One field of view of a urine filter membrane, 4× objective, 2028 × 1520 pixels.
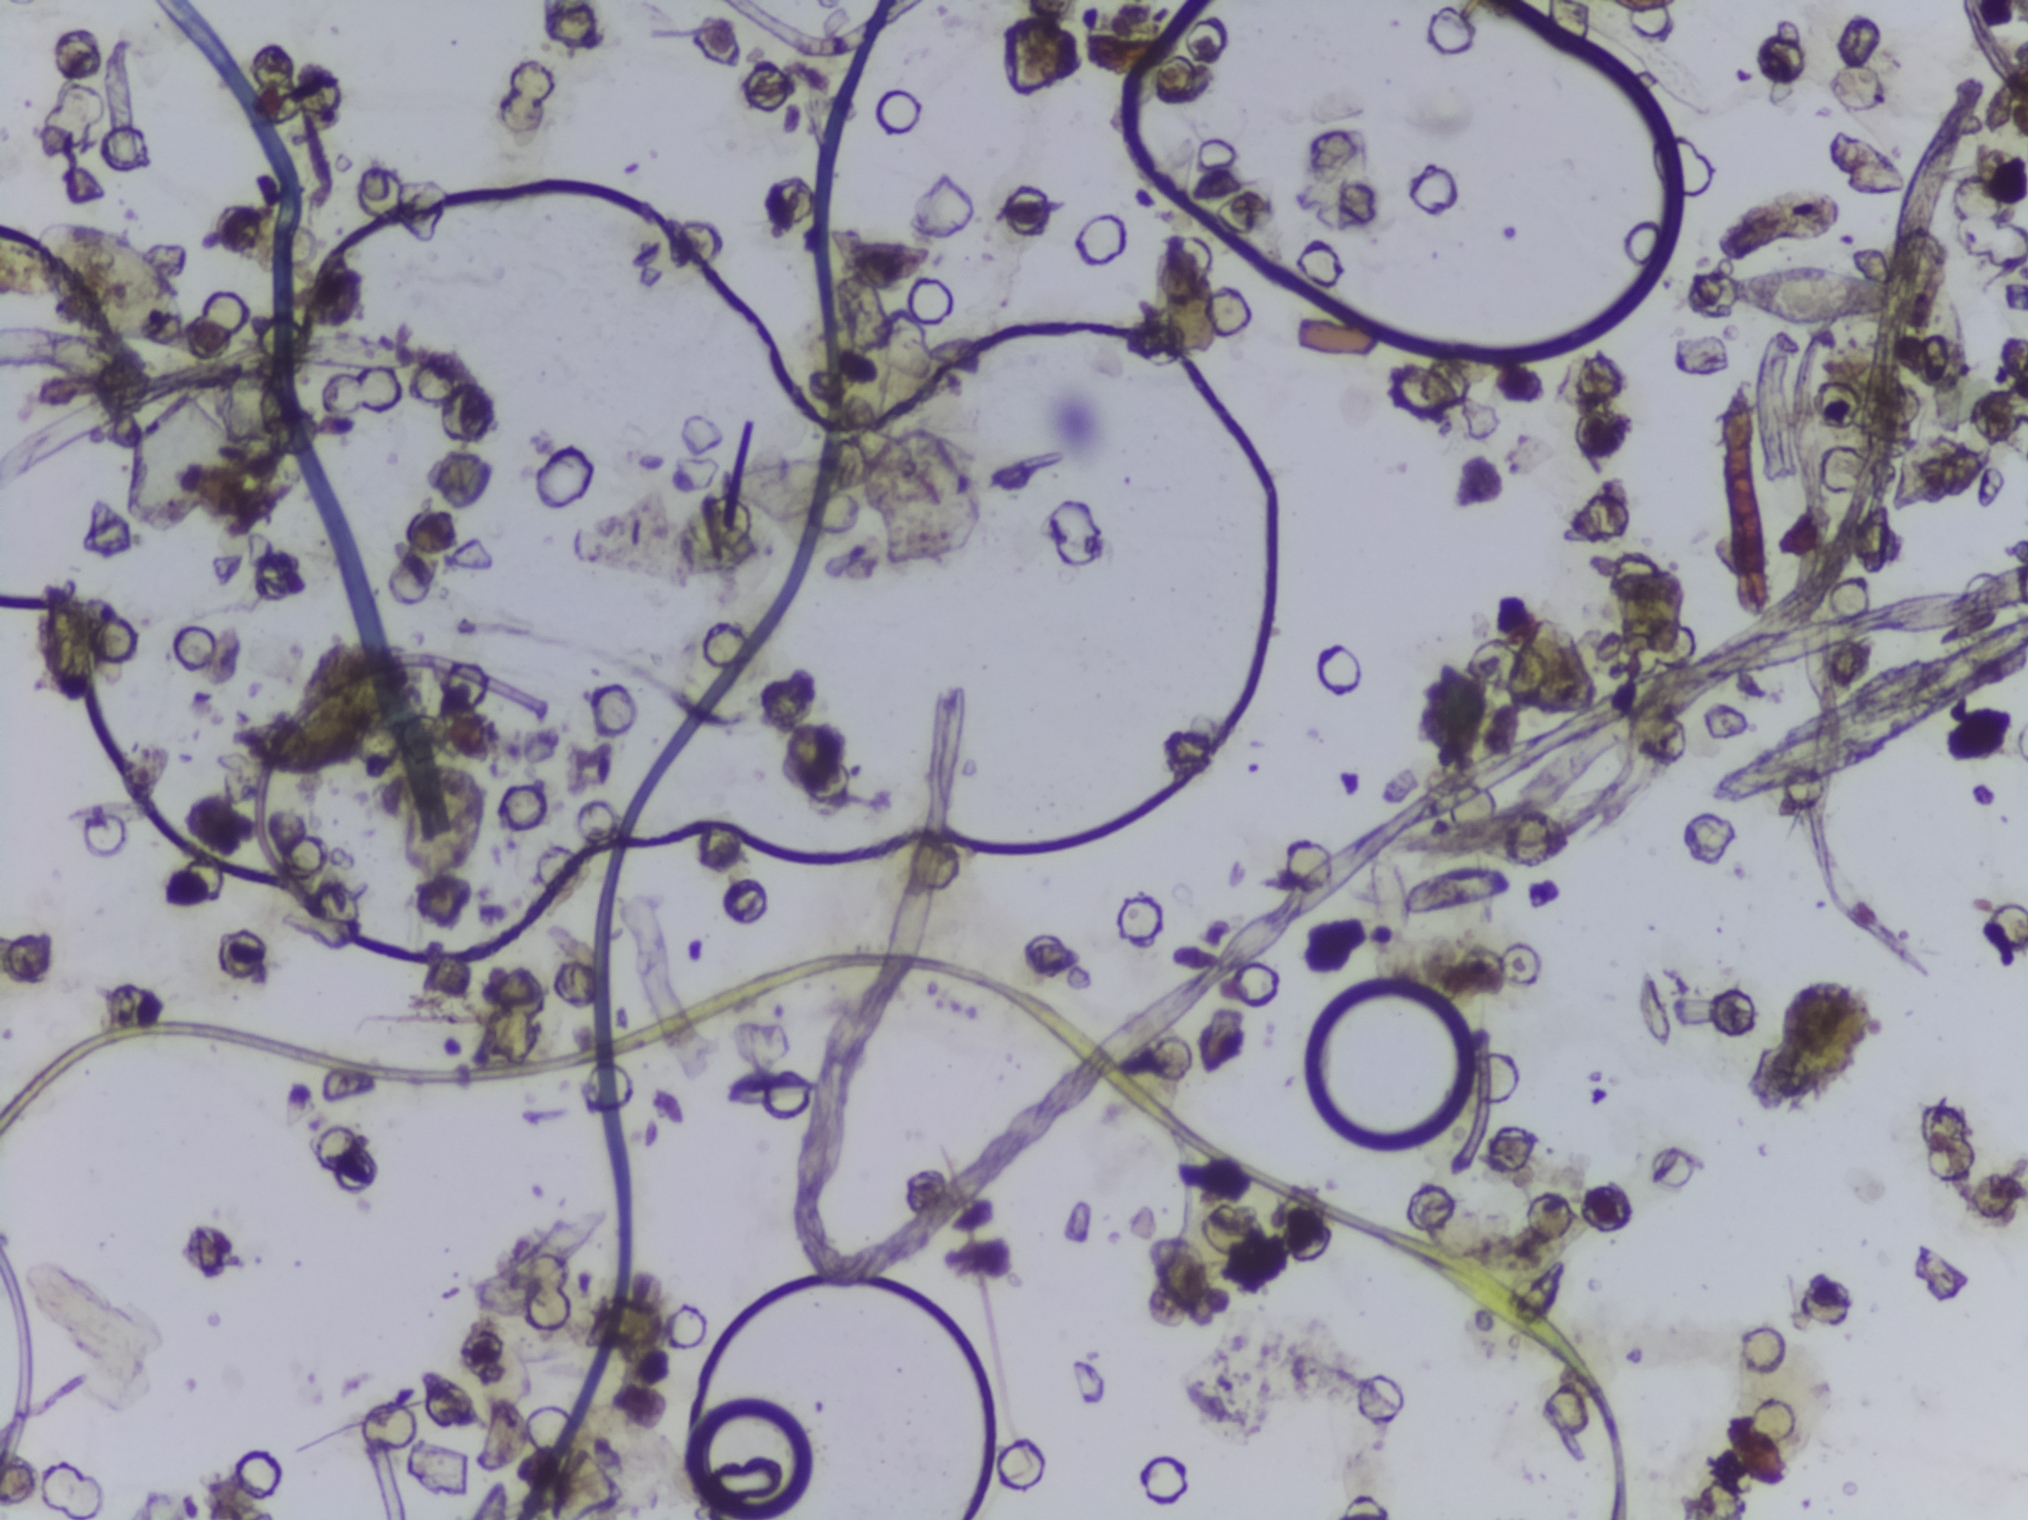
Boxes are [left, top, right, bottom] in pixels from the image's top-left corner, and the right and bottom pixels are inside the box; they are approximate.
{"schistosoma_egg_areas_xyxy_px": [[31, 221, 178, 347], [1710, 257, 1891, 325]]}
An outlined area can hold more than one egg. A marked egg may occasionally be S. mansoni rather than S. haematobium.